Urine filtration membrane under a 4× objective, photographed by an automated digital microscope.
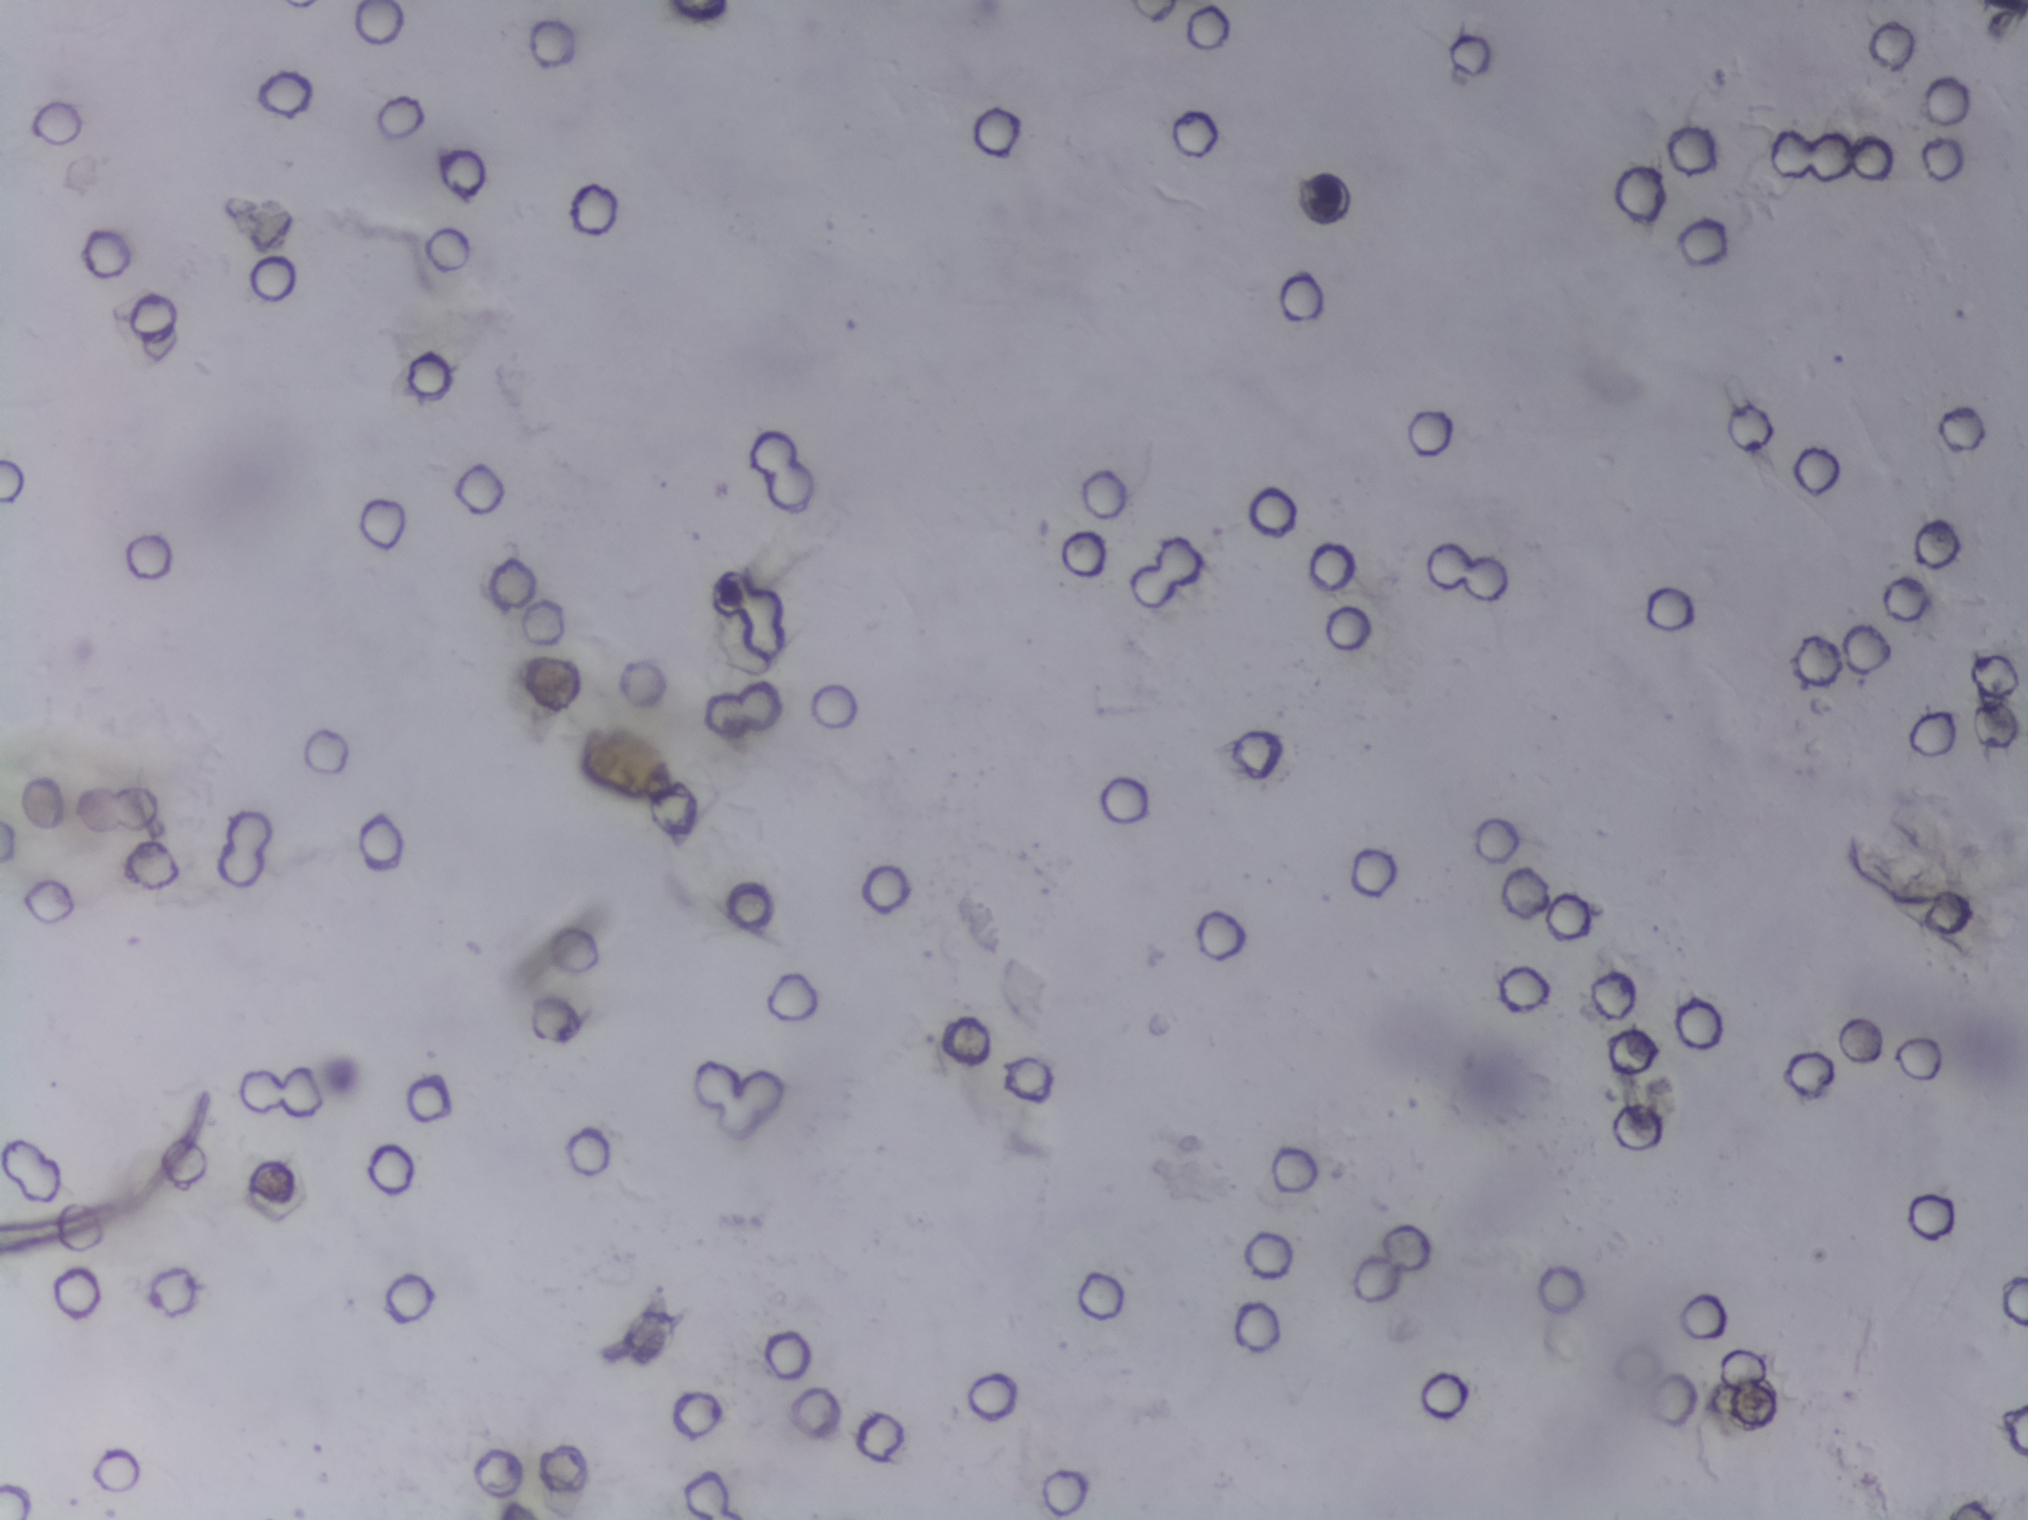
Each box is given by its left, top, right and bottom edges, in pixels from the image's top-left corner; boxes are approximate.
No area of this image was outlined as a Schistosoma egg.